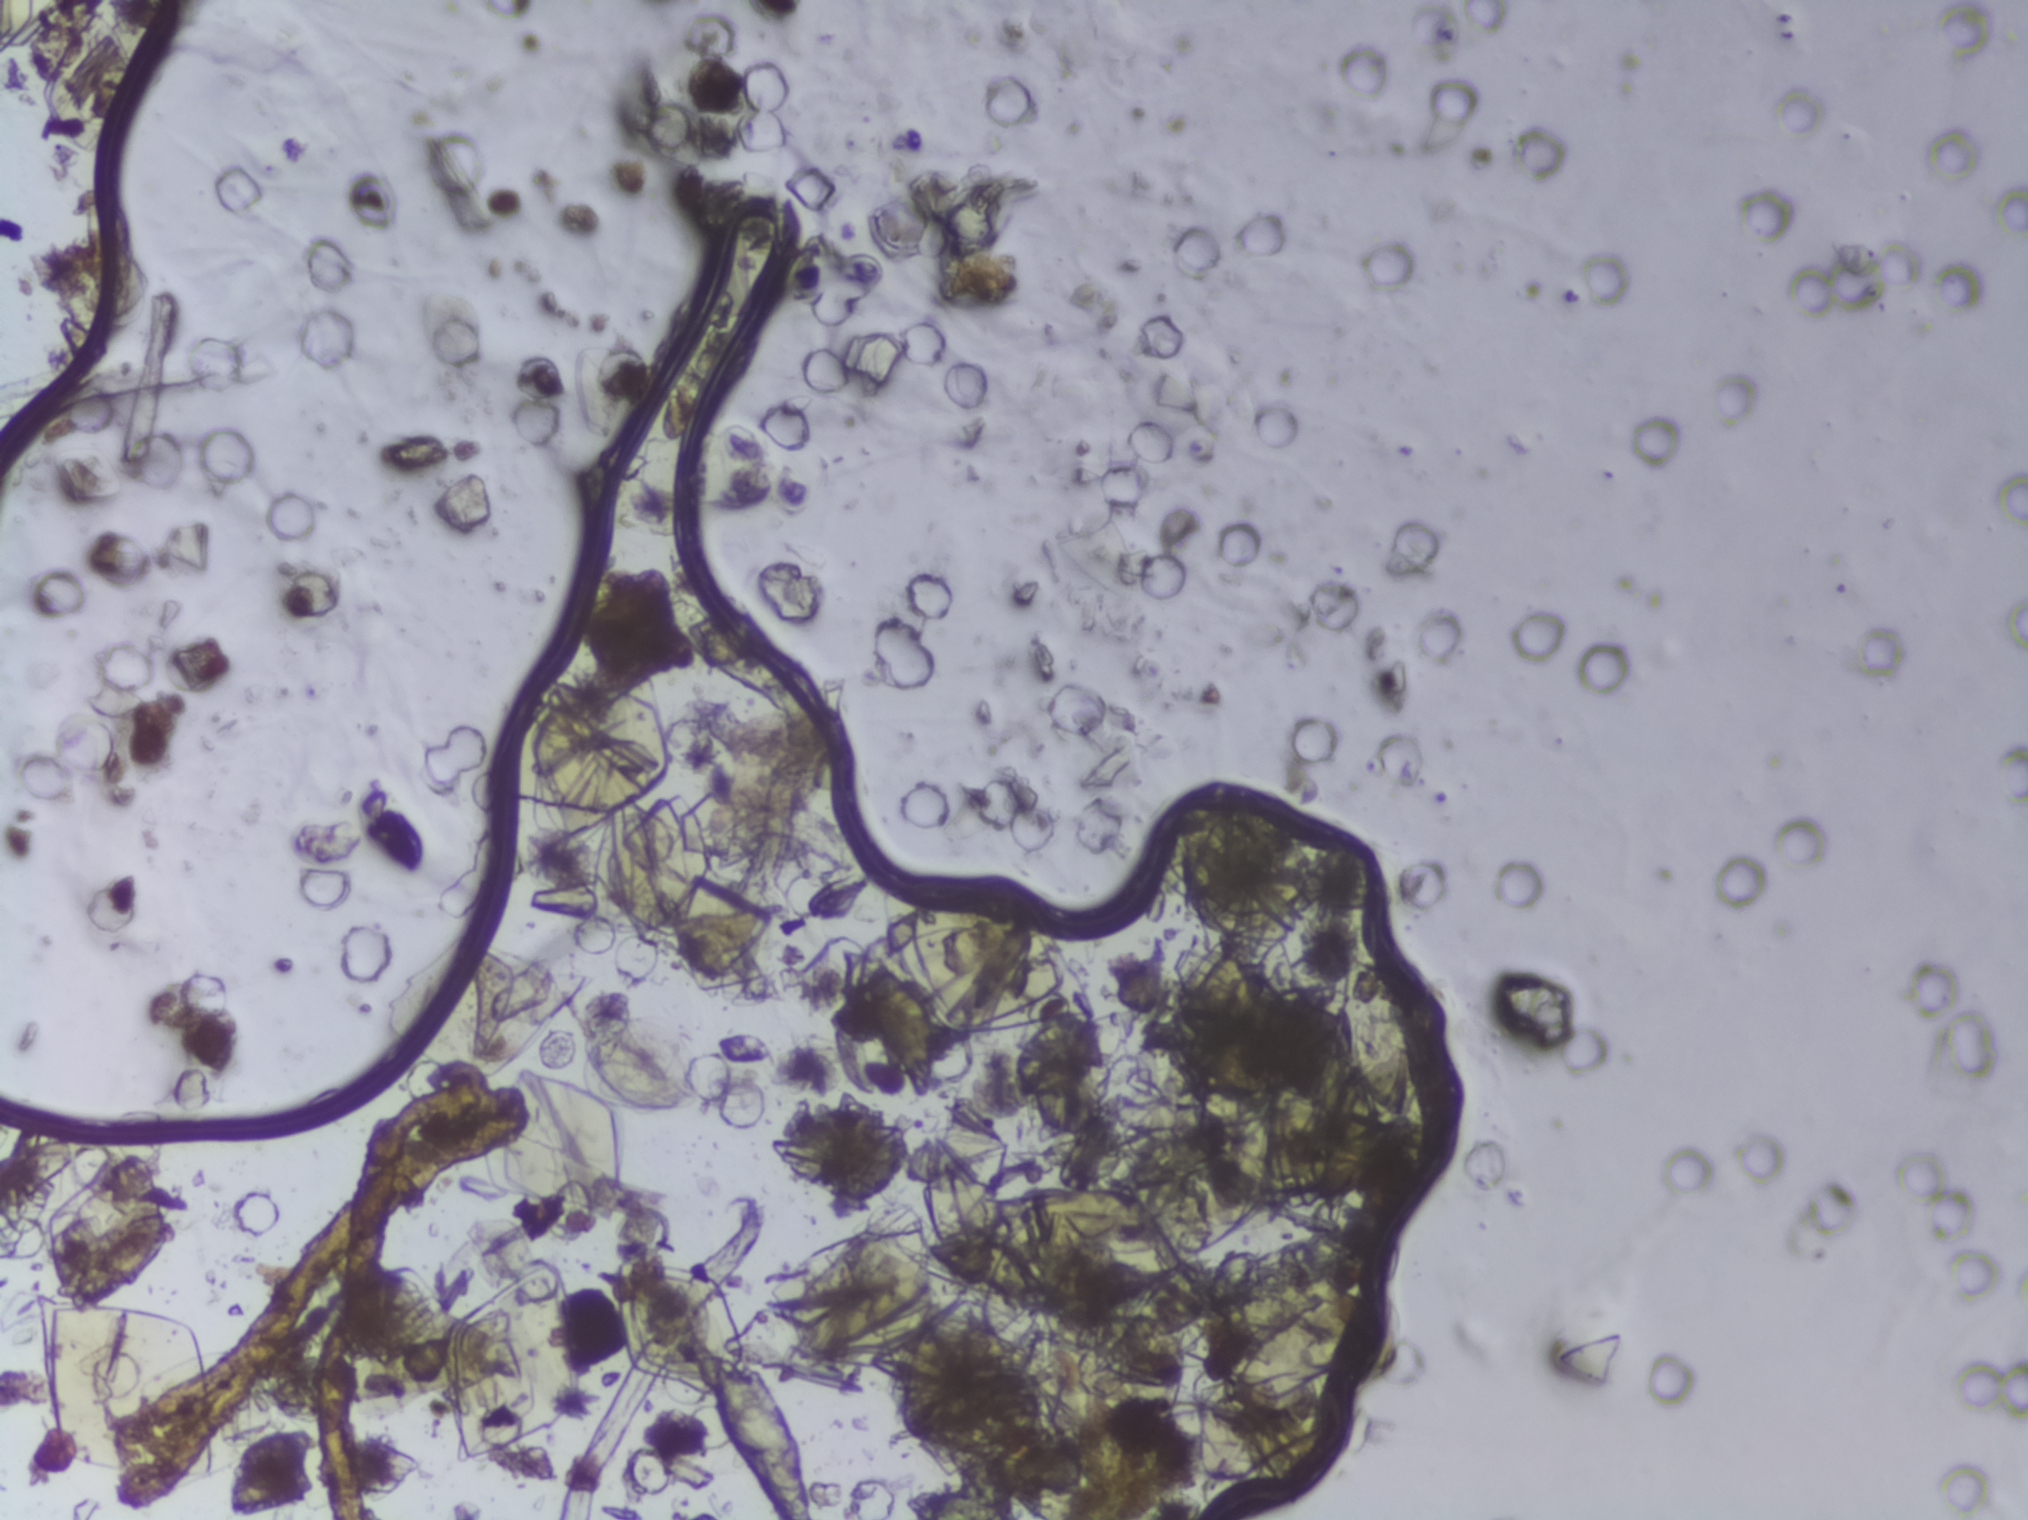
One field of view of a urine filter membrane, 4× objective, 2028 × 1520 pixels.
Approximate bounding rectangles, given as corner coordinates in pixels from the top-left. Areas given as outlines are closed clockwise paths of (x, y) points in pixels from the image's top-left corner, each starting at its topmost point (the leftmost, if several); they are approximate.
Schistosoma eggs: none outlined.